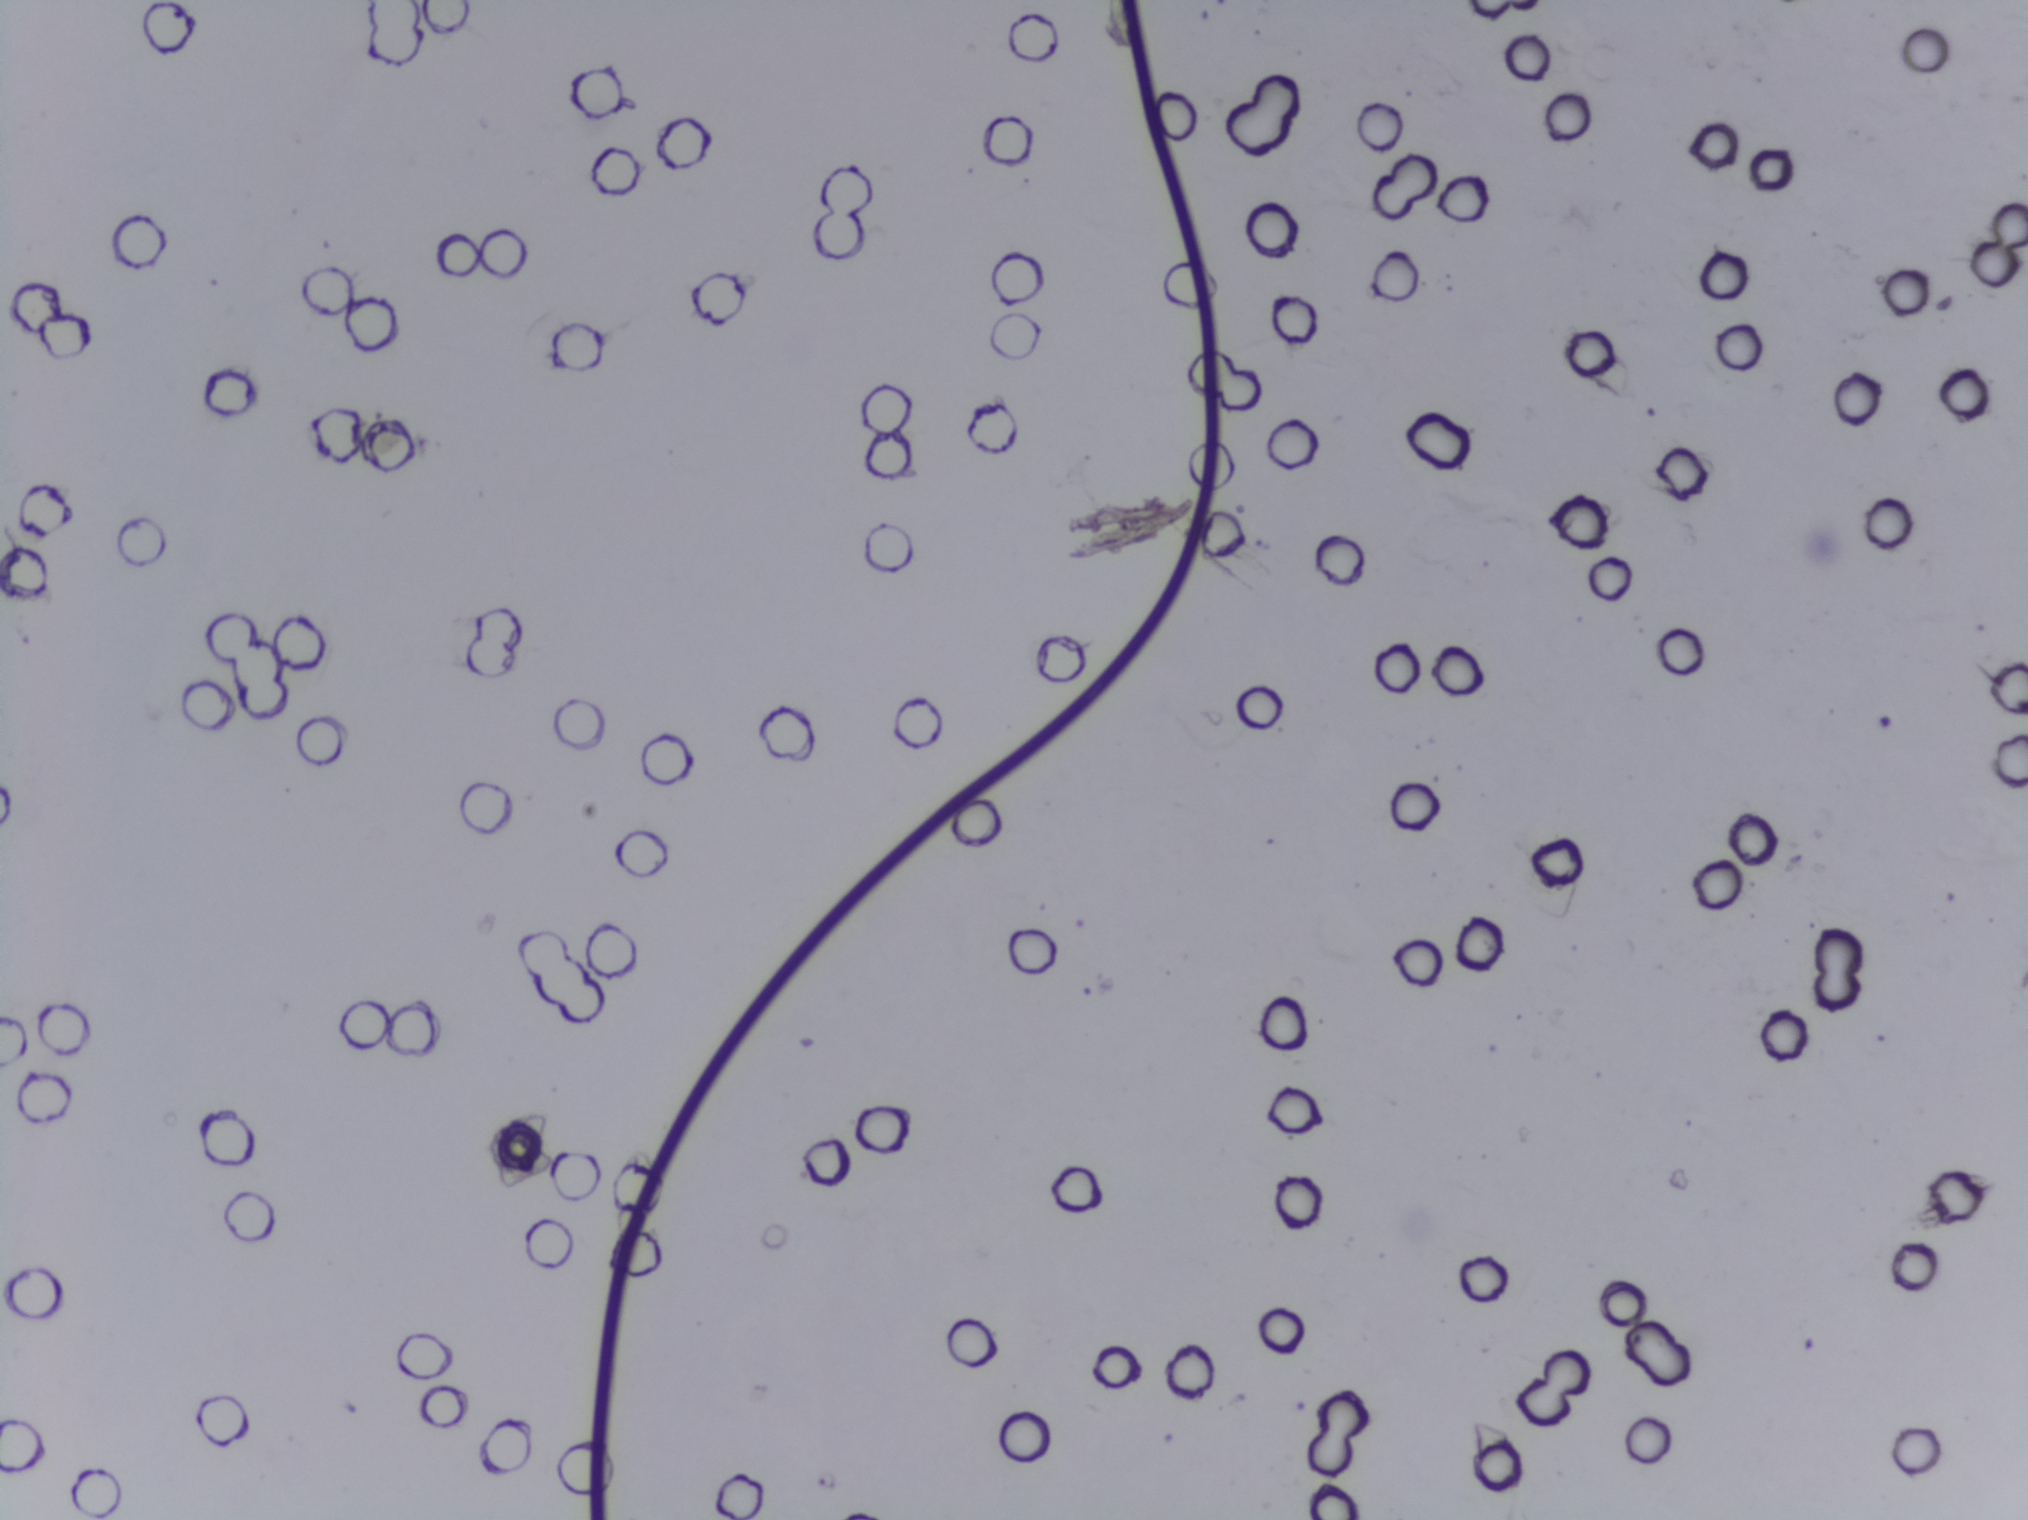
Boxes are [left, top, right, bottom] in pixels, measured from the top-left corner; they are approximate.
No area of this image was outlined as a Schistosoma egg.
One field of view of a urine filter membrane, 4× objective, 2028 × 1520 pixels.